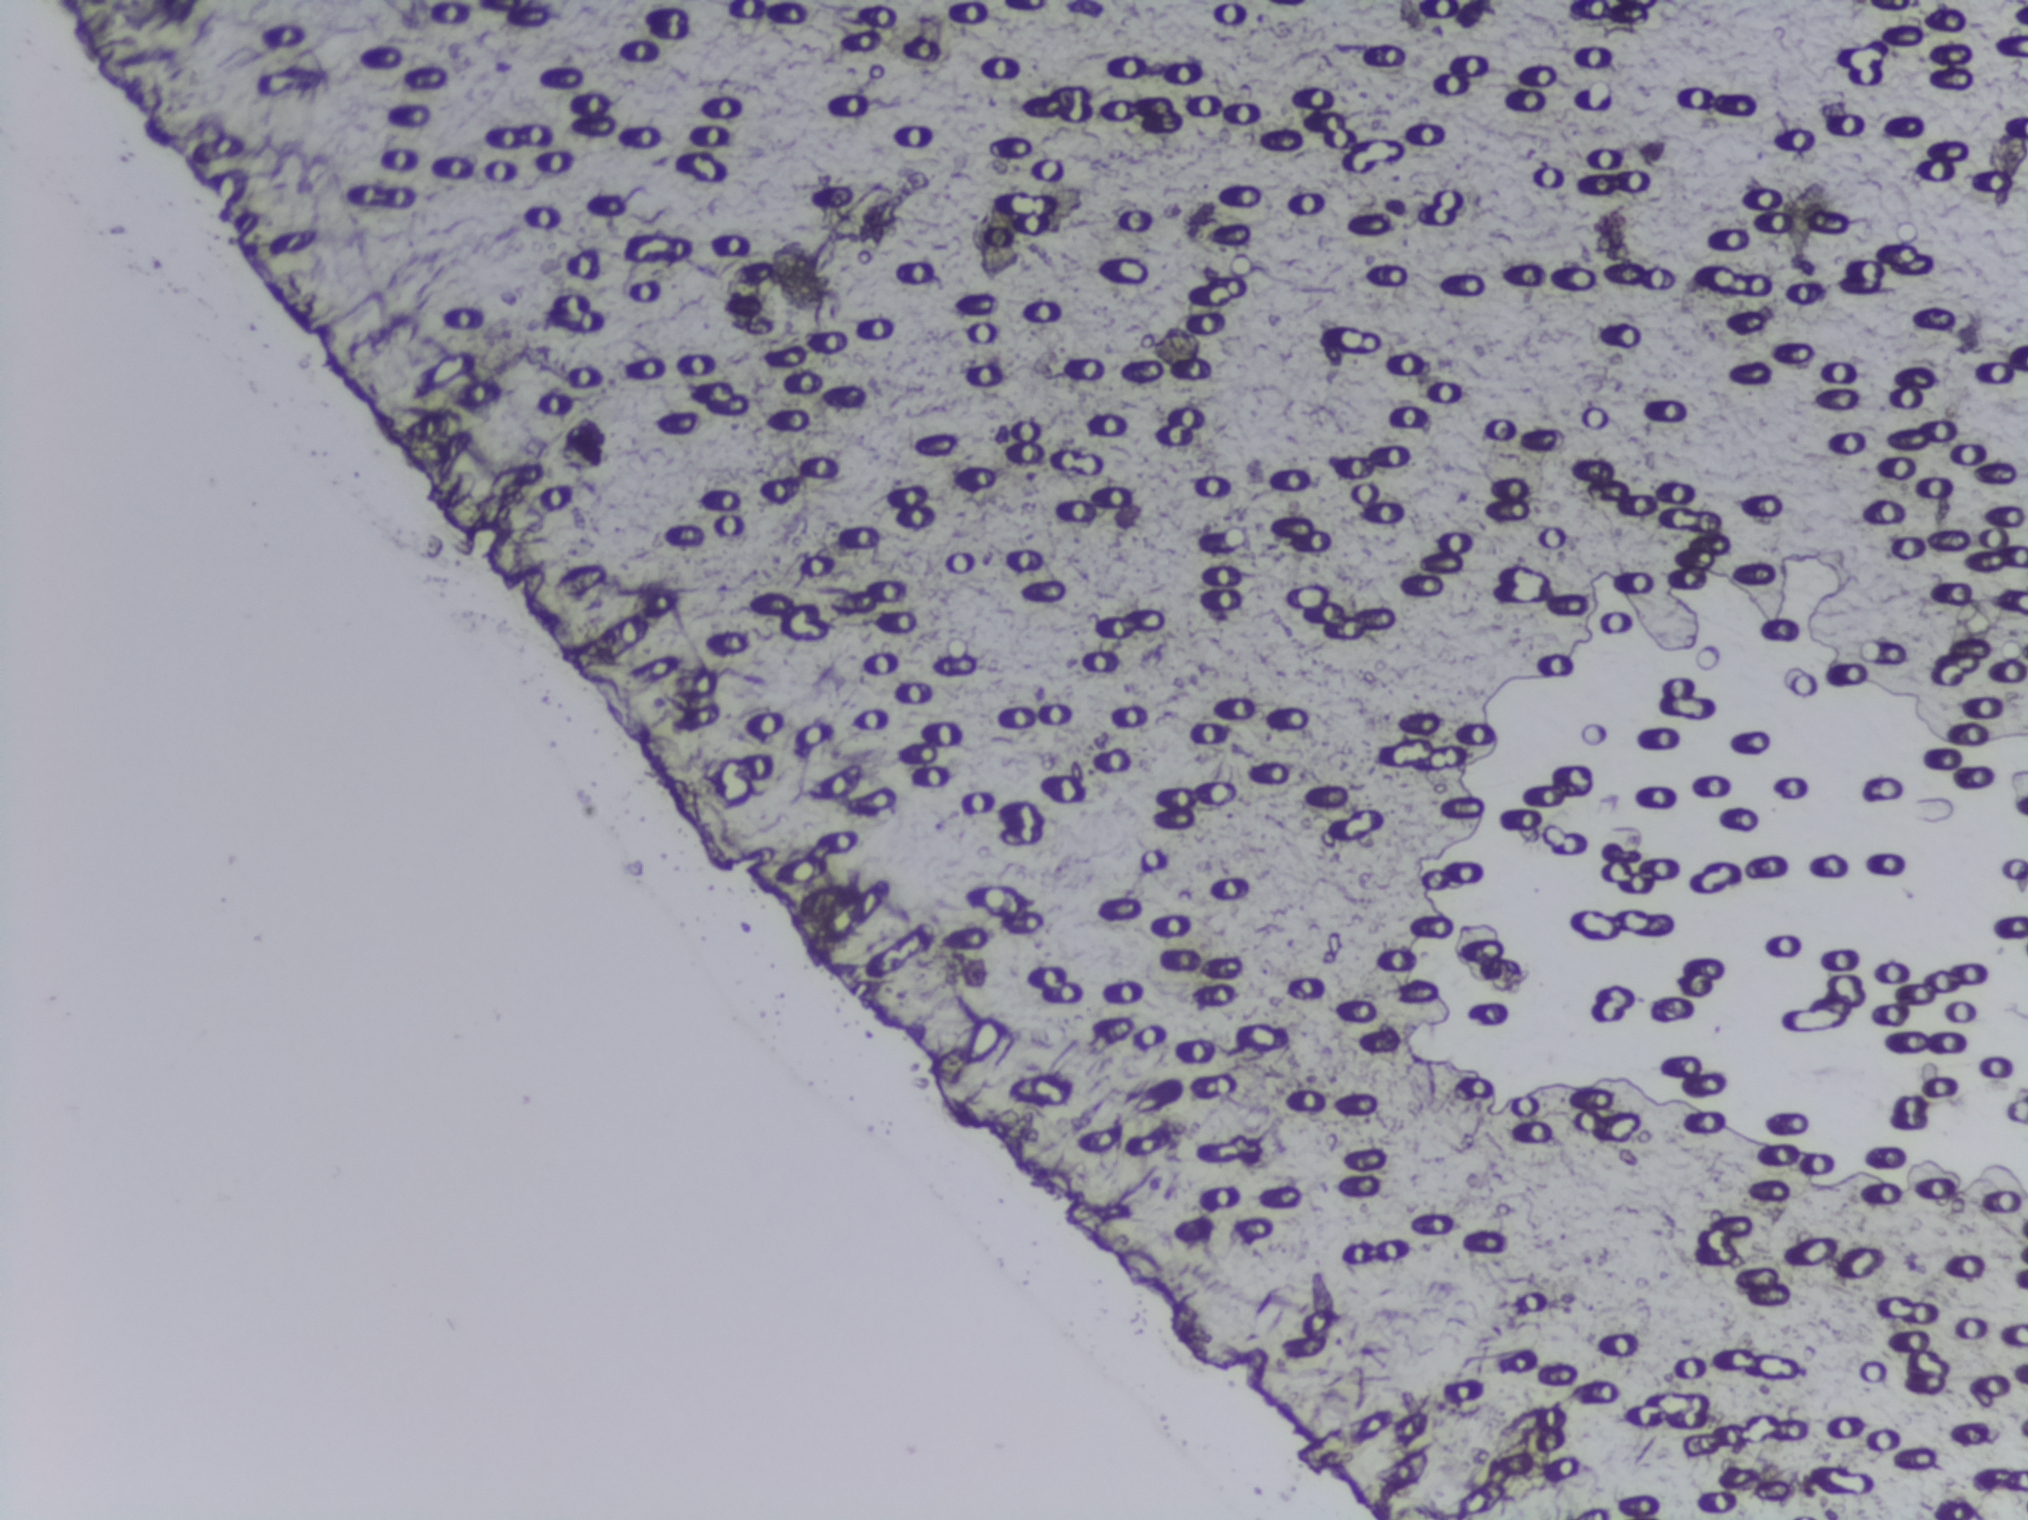
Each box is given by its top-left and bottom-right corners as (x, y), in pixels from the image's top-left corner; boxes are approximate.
The expert annotation marks no Schistosoma egg in this field of view.
Urine filter membrane photographed through a 4× microscope objective. The image covers about 1.5 × 1.1 mm of the membrane.